Photograph from an automated digital microscope: urine filter membrane, 4× objective.
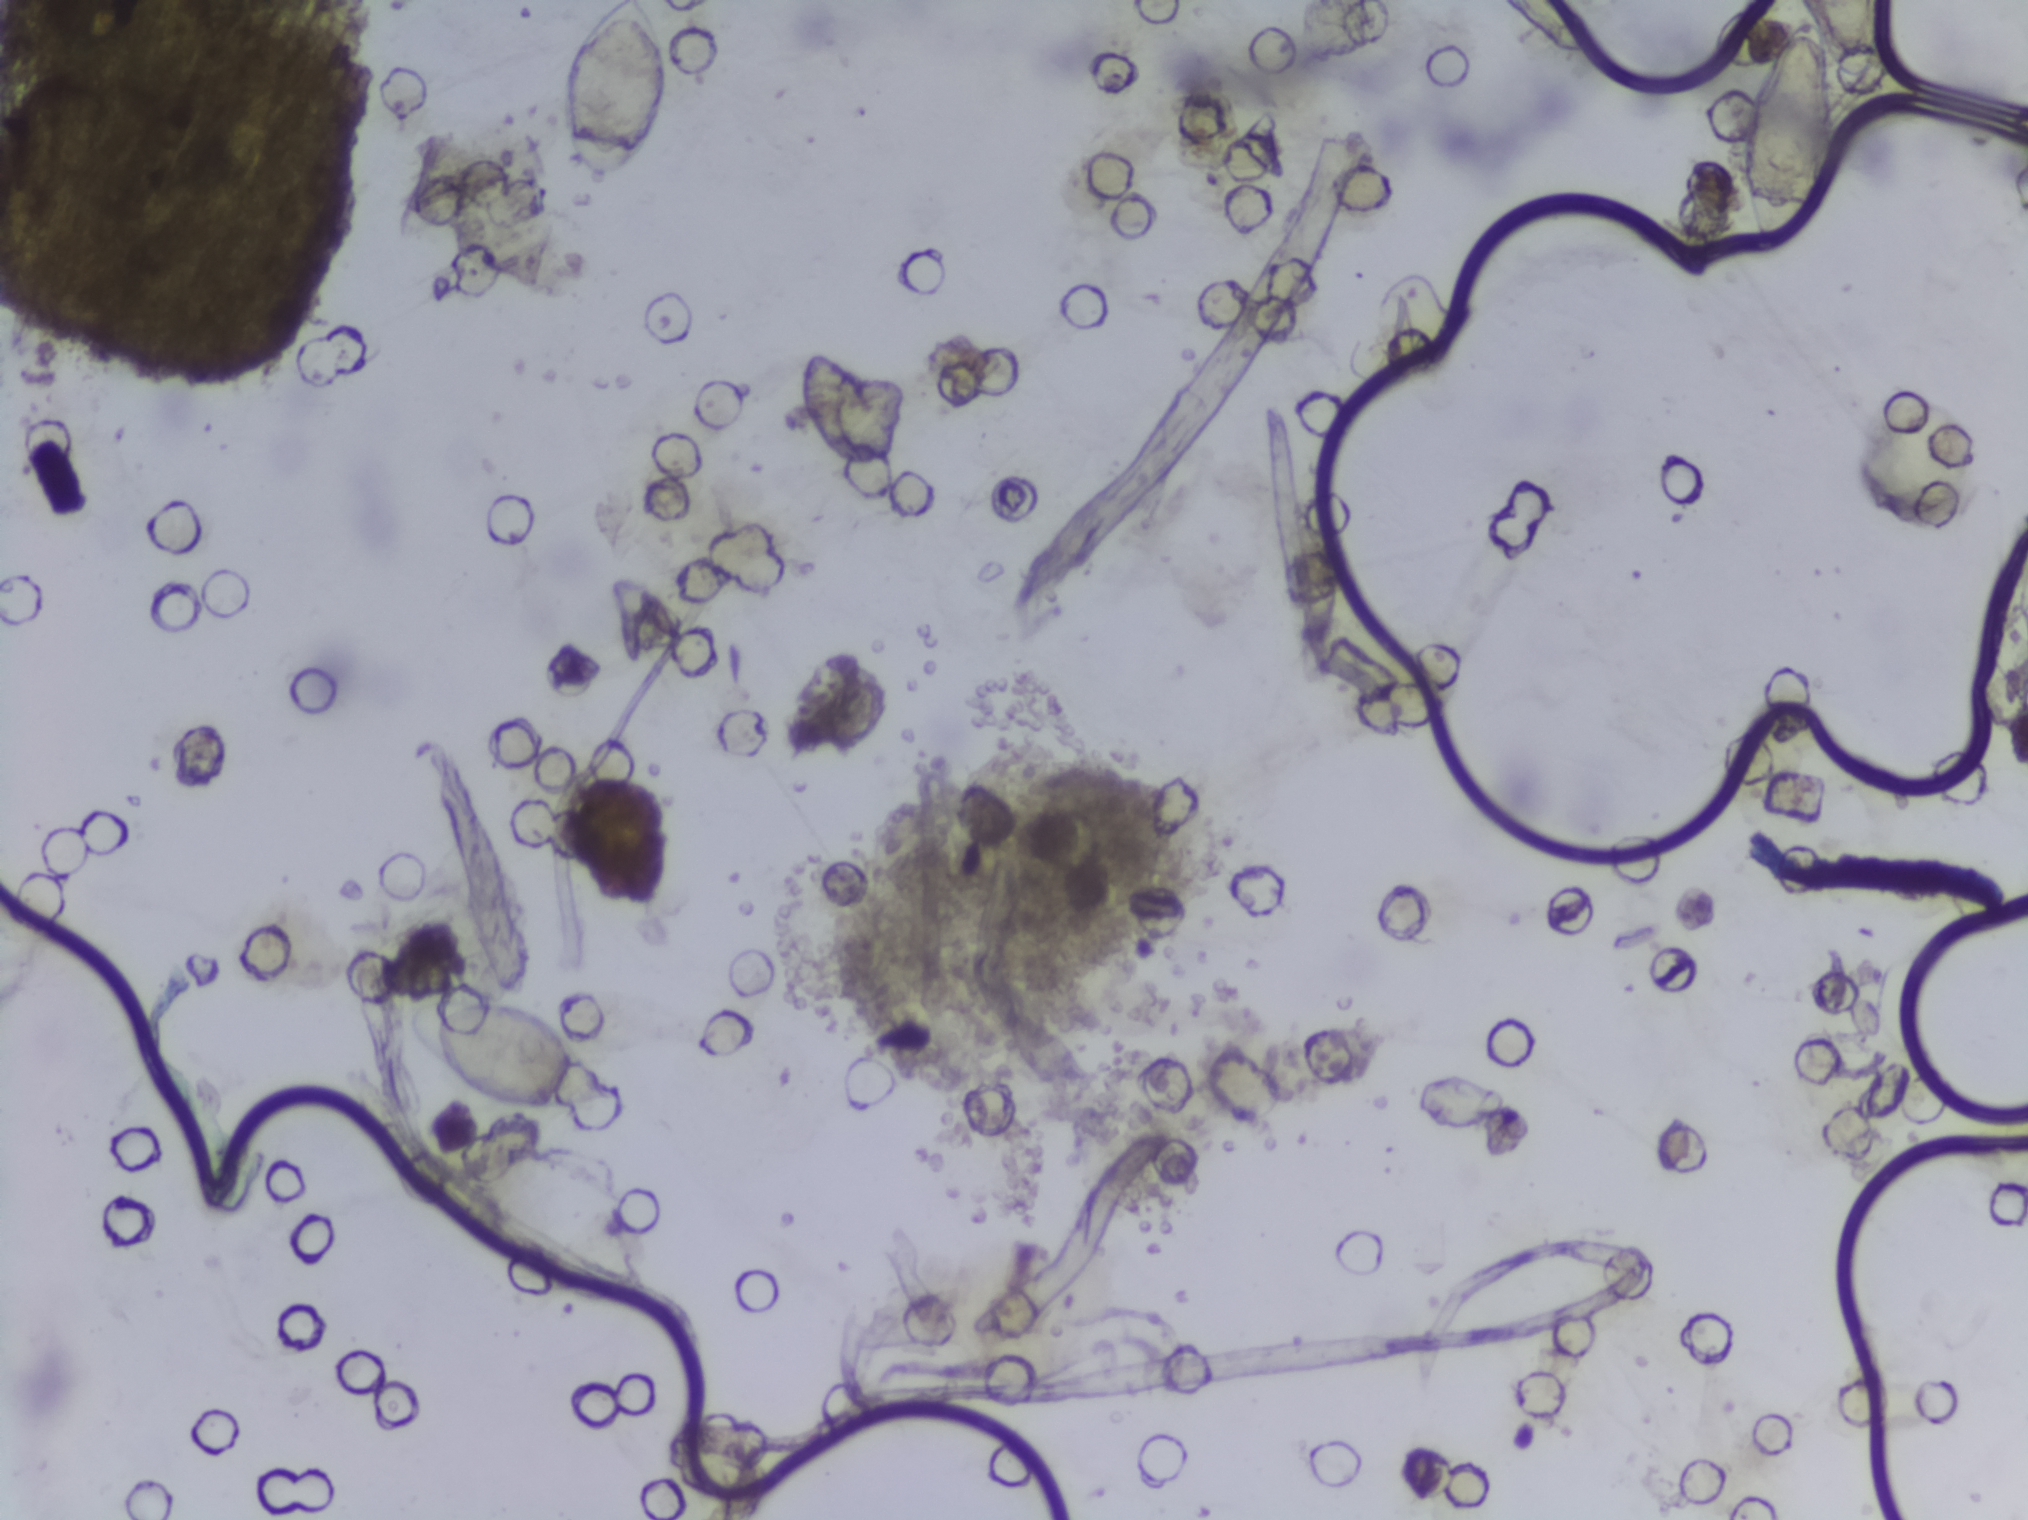
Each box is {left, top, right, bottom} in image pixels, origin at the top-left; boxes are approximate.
Areas outlined as Schistosoma eggs: {404, 995, 622, 1112}; {562, 0, 669, 181} (reaching the top edge of the frame); {802, 349, 888, 464}; {1741, 0, 1882, 252} (reaching the top edge of the frame). Eggs that touch can end up inside the same outlined area.